Photomicrograph of a urine filtration membrane, 4× objective.
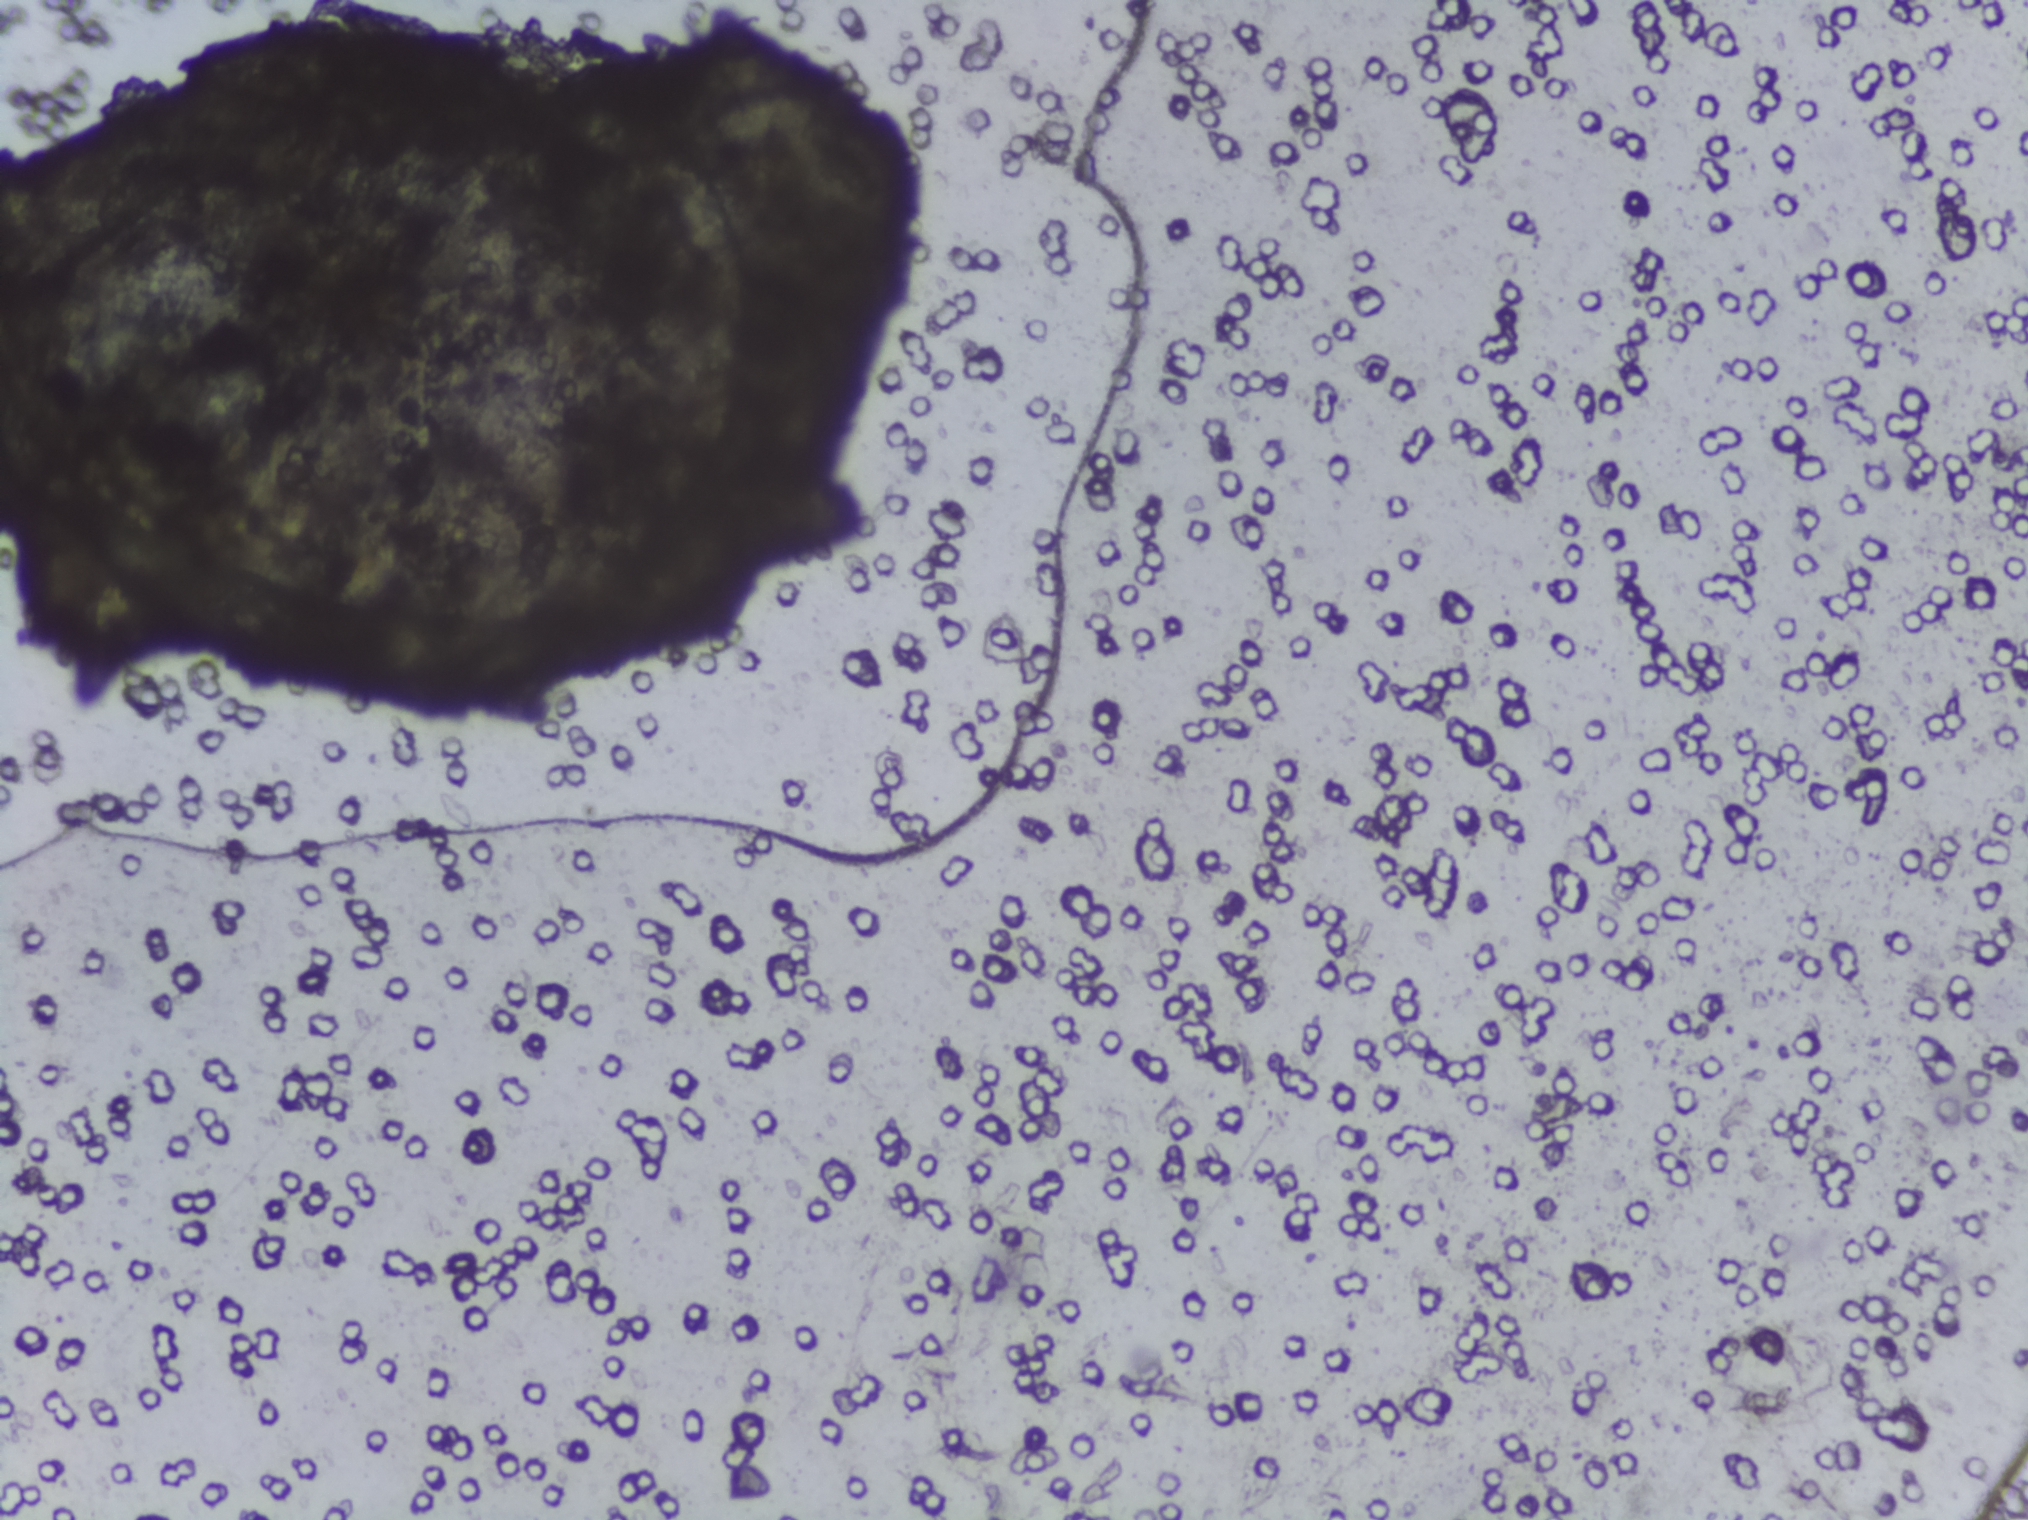
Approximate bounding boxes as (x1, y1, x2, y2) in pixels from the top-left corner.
No area of this image was outlined as a Schistosoma egg.